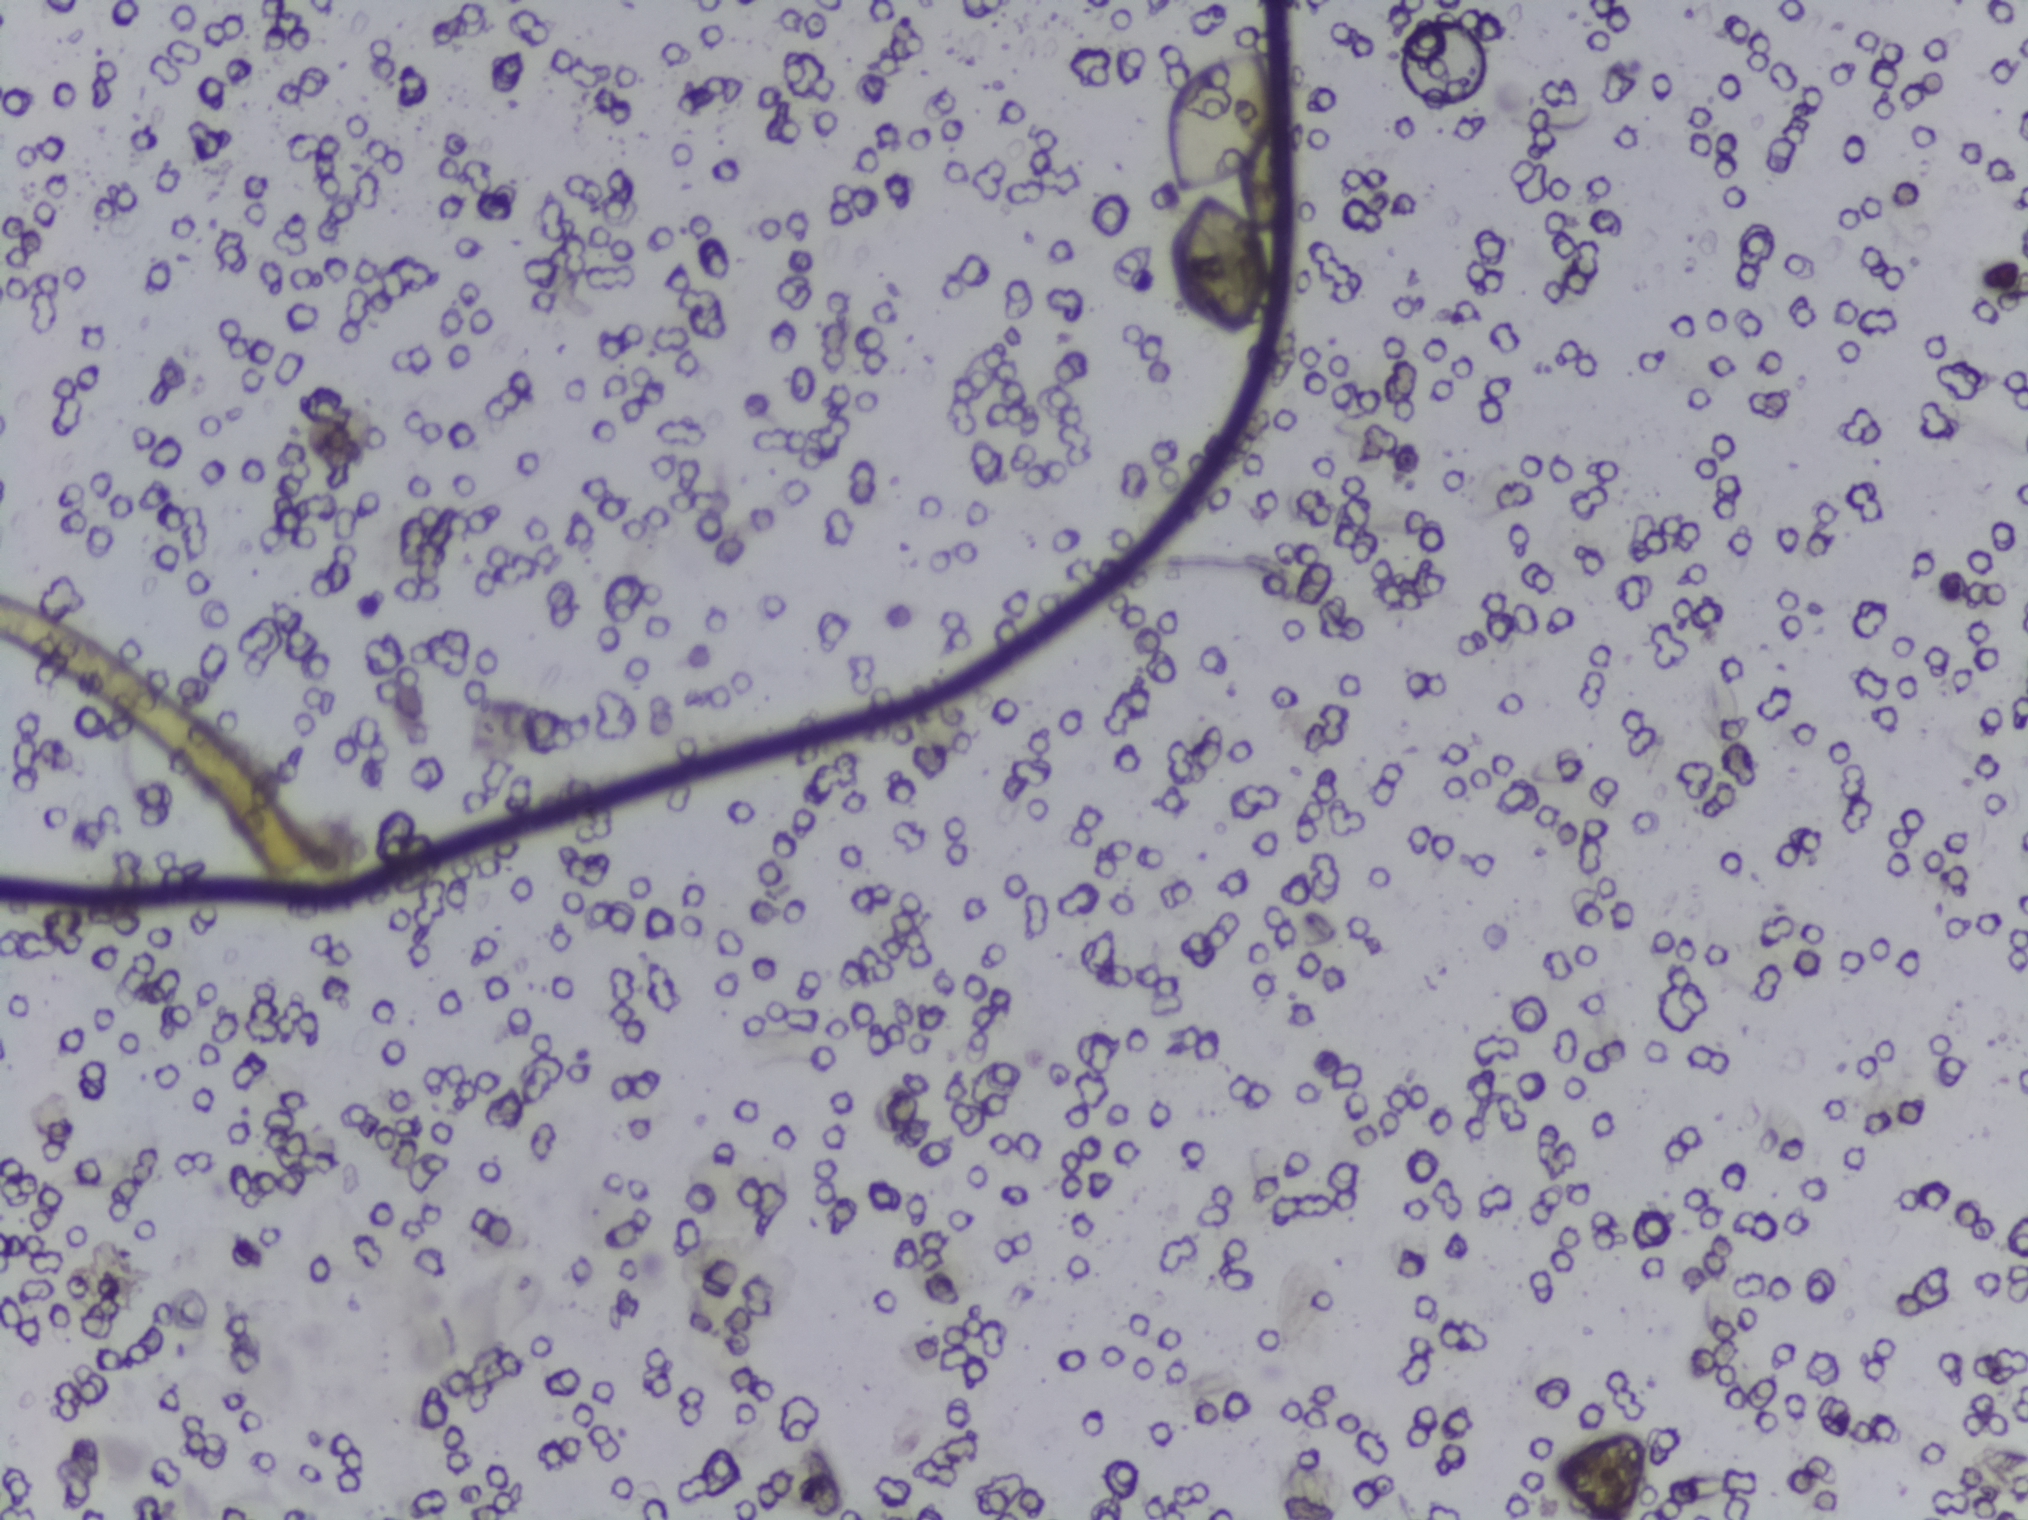
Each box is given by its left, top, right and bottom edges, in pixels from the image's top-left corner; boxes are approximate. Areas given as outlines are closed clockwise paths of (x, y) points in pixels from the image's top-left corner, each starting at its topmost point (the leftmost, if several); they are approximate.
The expert annotation marks no Schistosoma egg in this field of view.
Photograph from an automated digital microscope: urine filter membrane, 4× objective.